Photomicrograph of a urine filtration membrane, 4× objective. The image covers about 1.5 × 1.1 mm of the membrane.
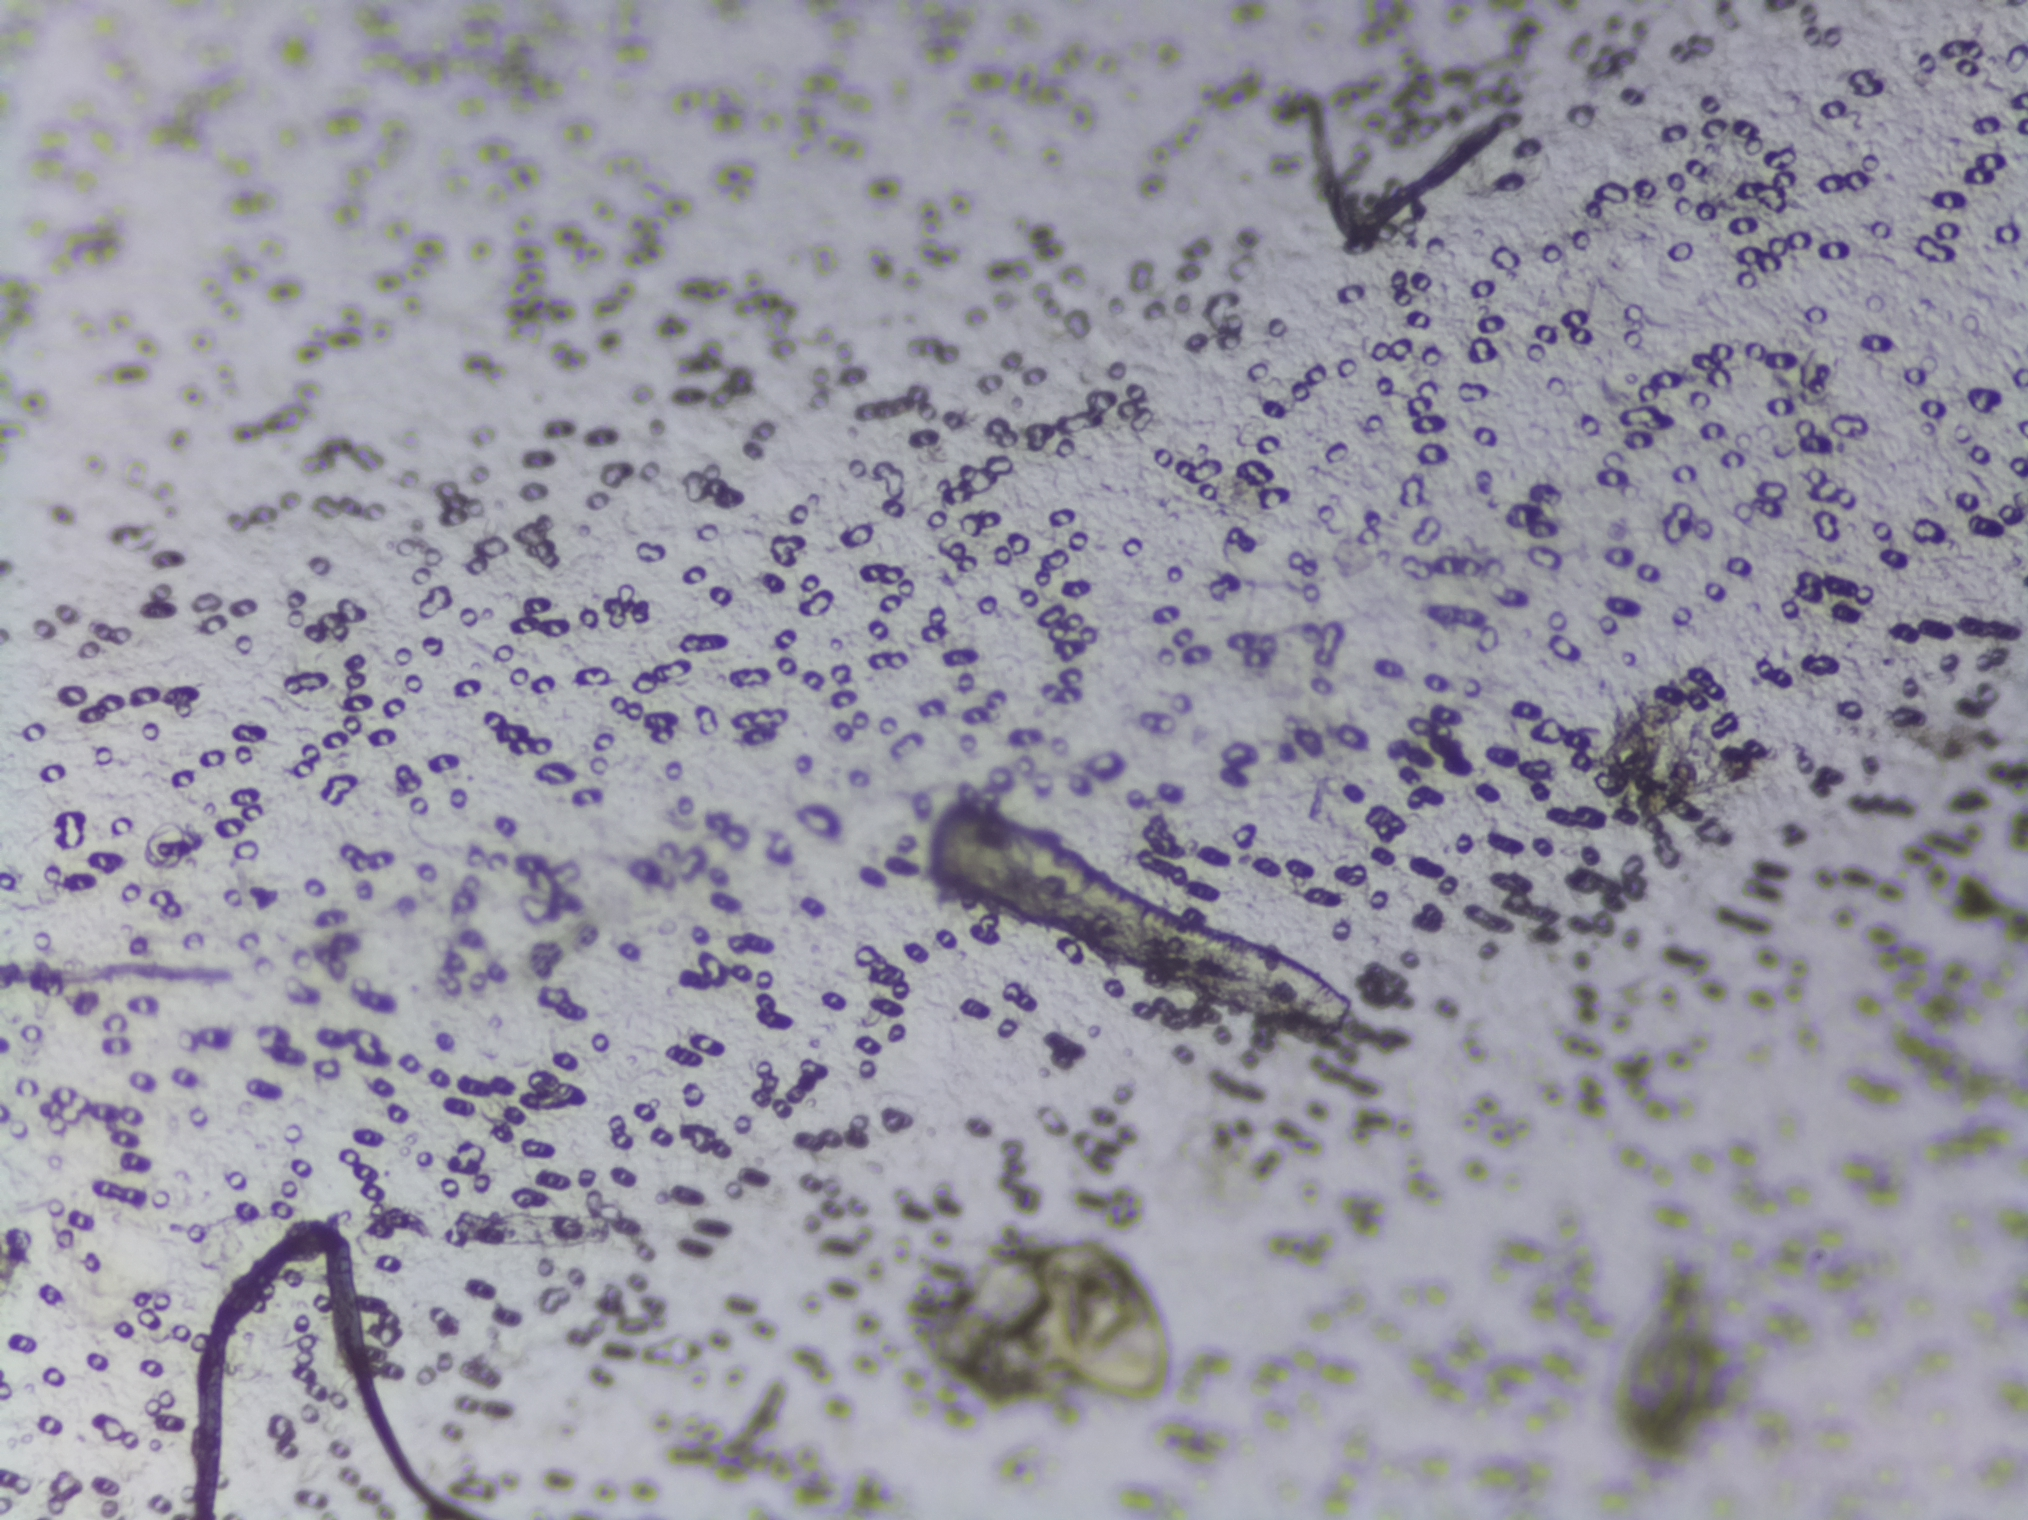
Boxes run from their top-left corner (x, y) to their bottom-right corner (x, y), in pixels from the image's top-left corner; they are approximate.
Schistosoma eggs are outlined in the expert annotation at (1024, 1233) to (1182, 1416) and (1609, 1258) to (1727, 1462). Eggs that touch can end up inside the same outlined area.